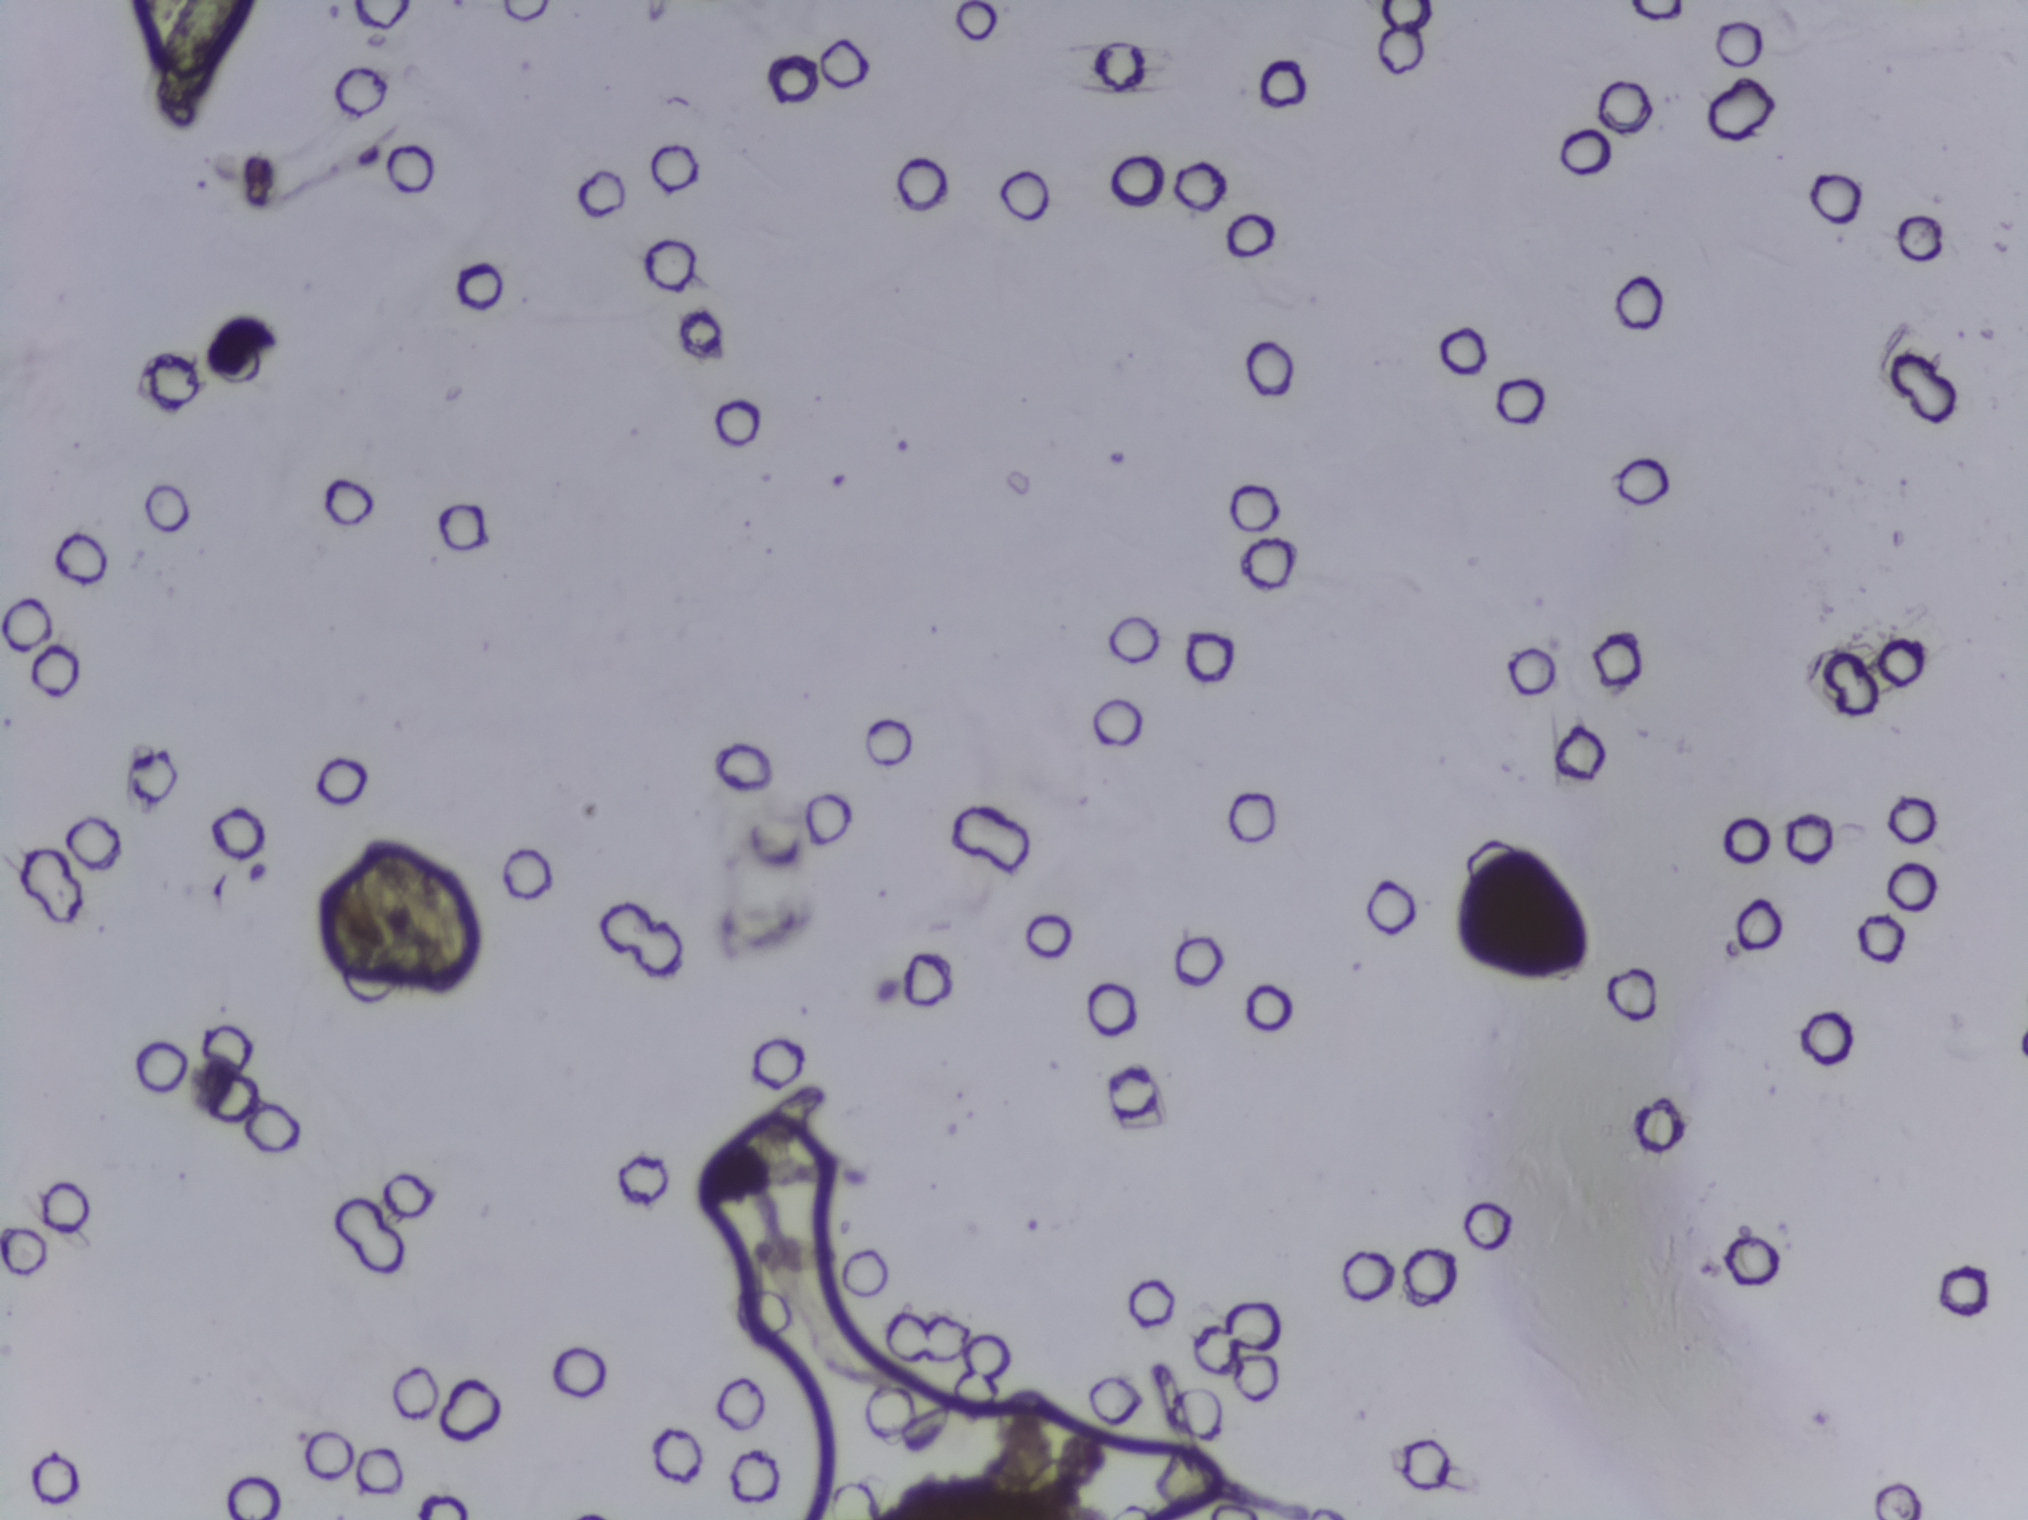
Urine filter membrane photographed through a 4× microscope objective. Field of view: about 1.5 mm wide and 1.1 mm high.
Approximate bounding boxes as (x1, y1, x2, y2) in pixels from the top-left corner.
Schistosoma eggs: none outlined.